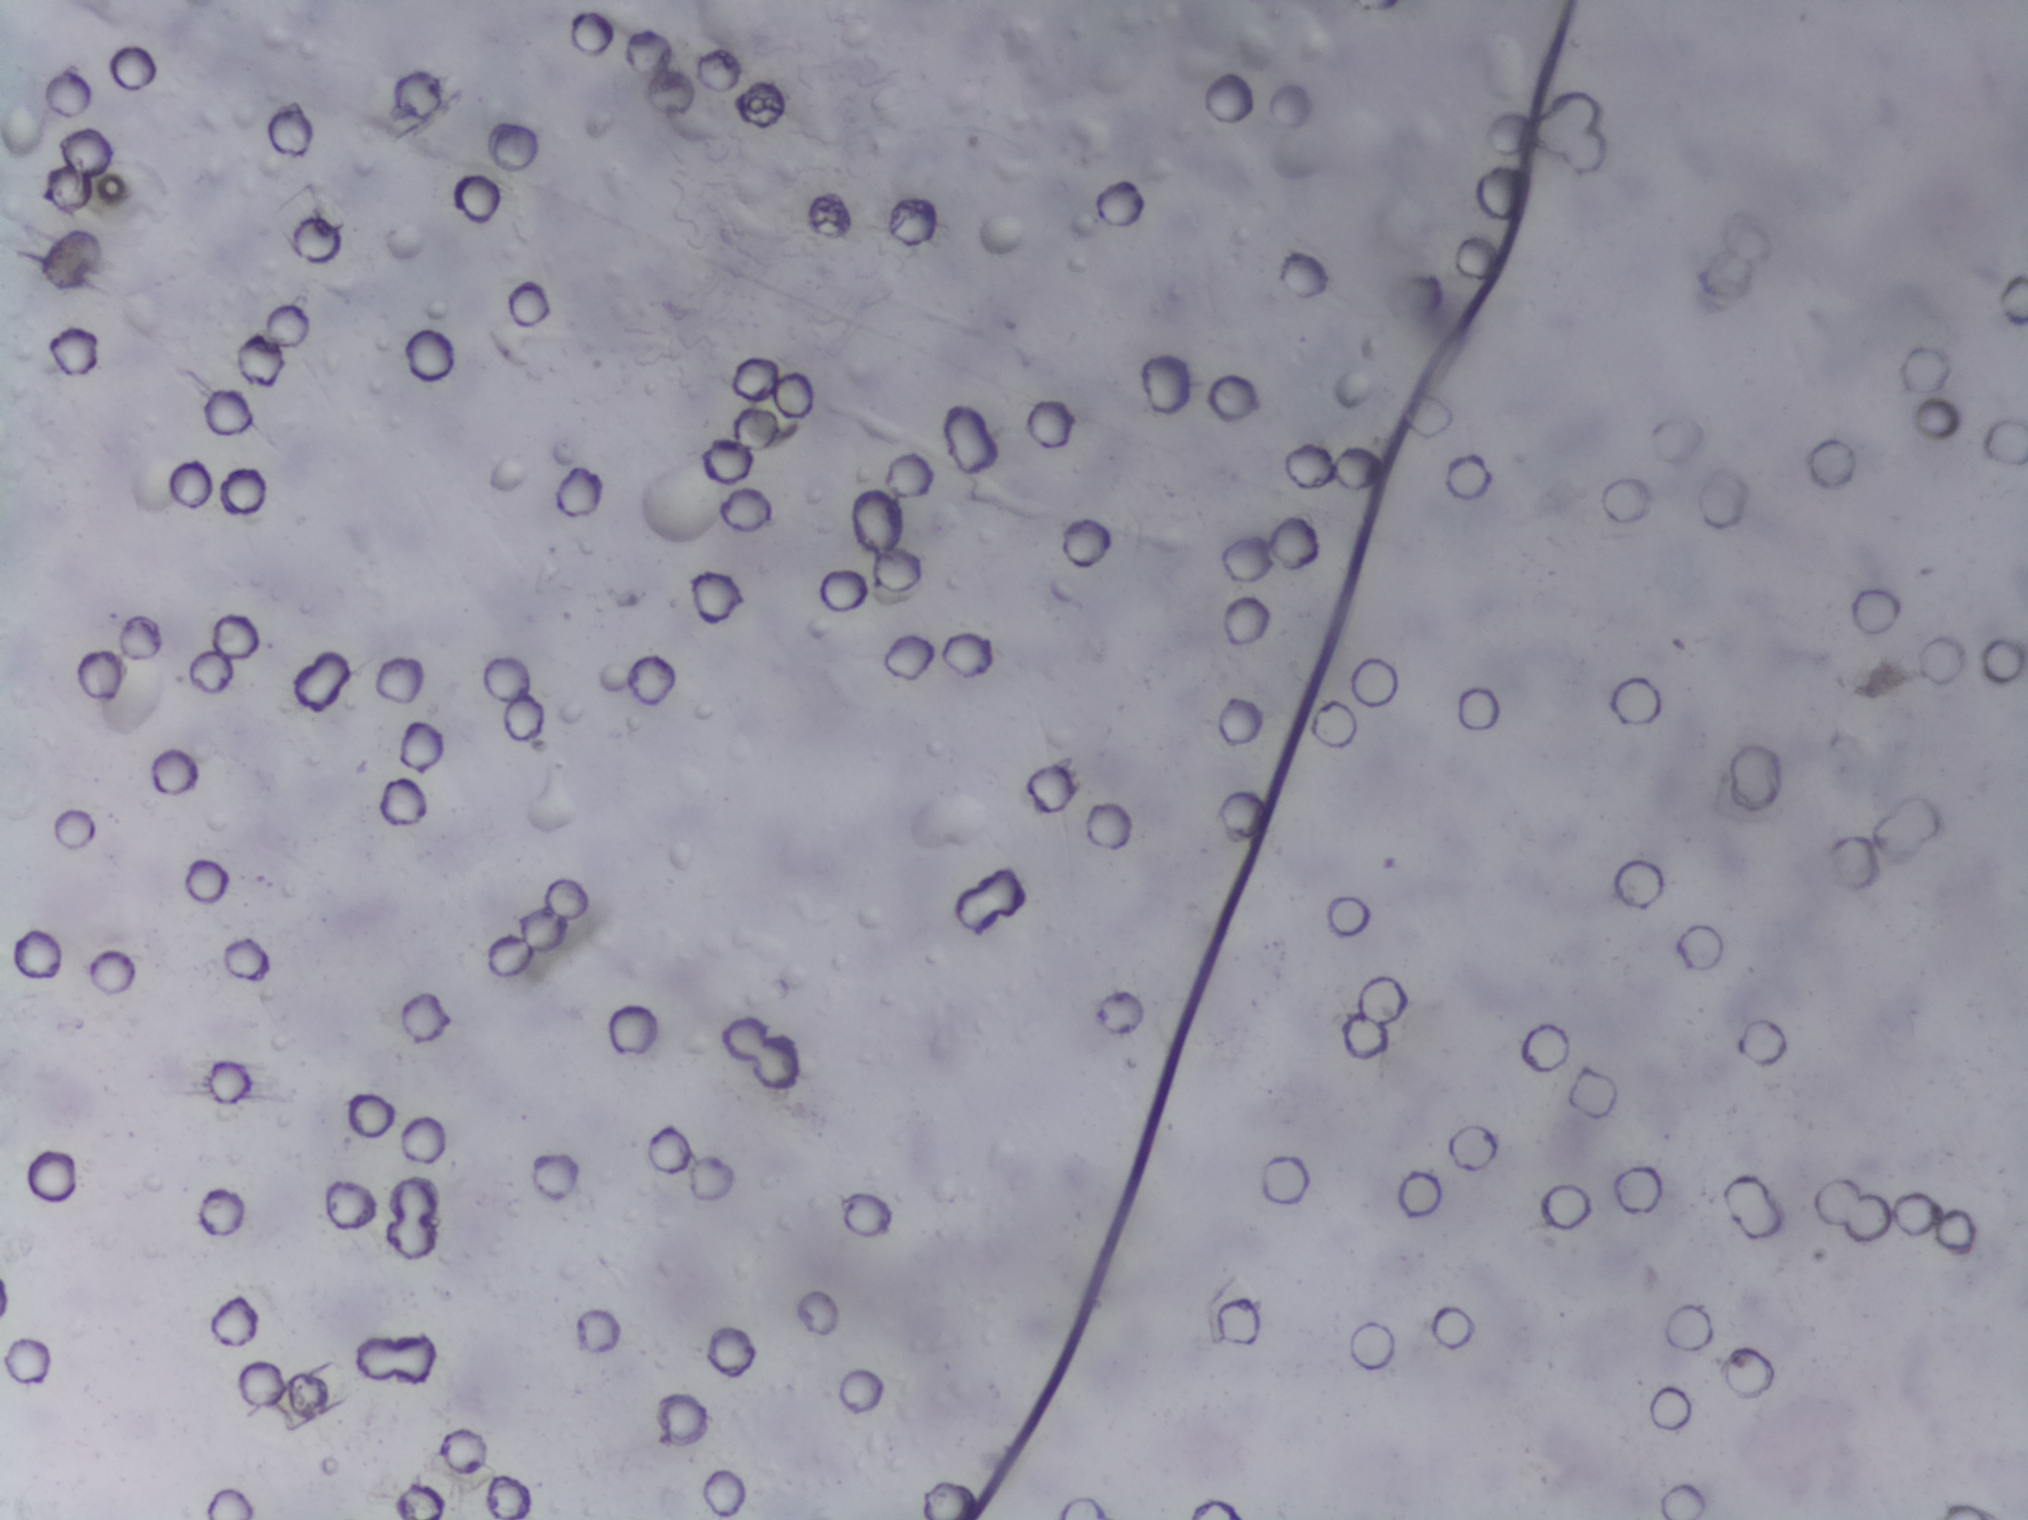
Photomicrograph of a urine filtration membrane, 4× objective.
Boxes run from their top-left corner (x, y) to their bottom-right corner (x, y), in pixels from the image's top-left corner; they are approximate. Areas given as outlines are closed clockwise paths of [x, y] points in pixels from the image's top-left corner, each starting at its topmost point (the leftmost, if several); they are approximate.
The expert annotation outlines no Schistosoma egg in this image.